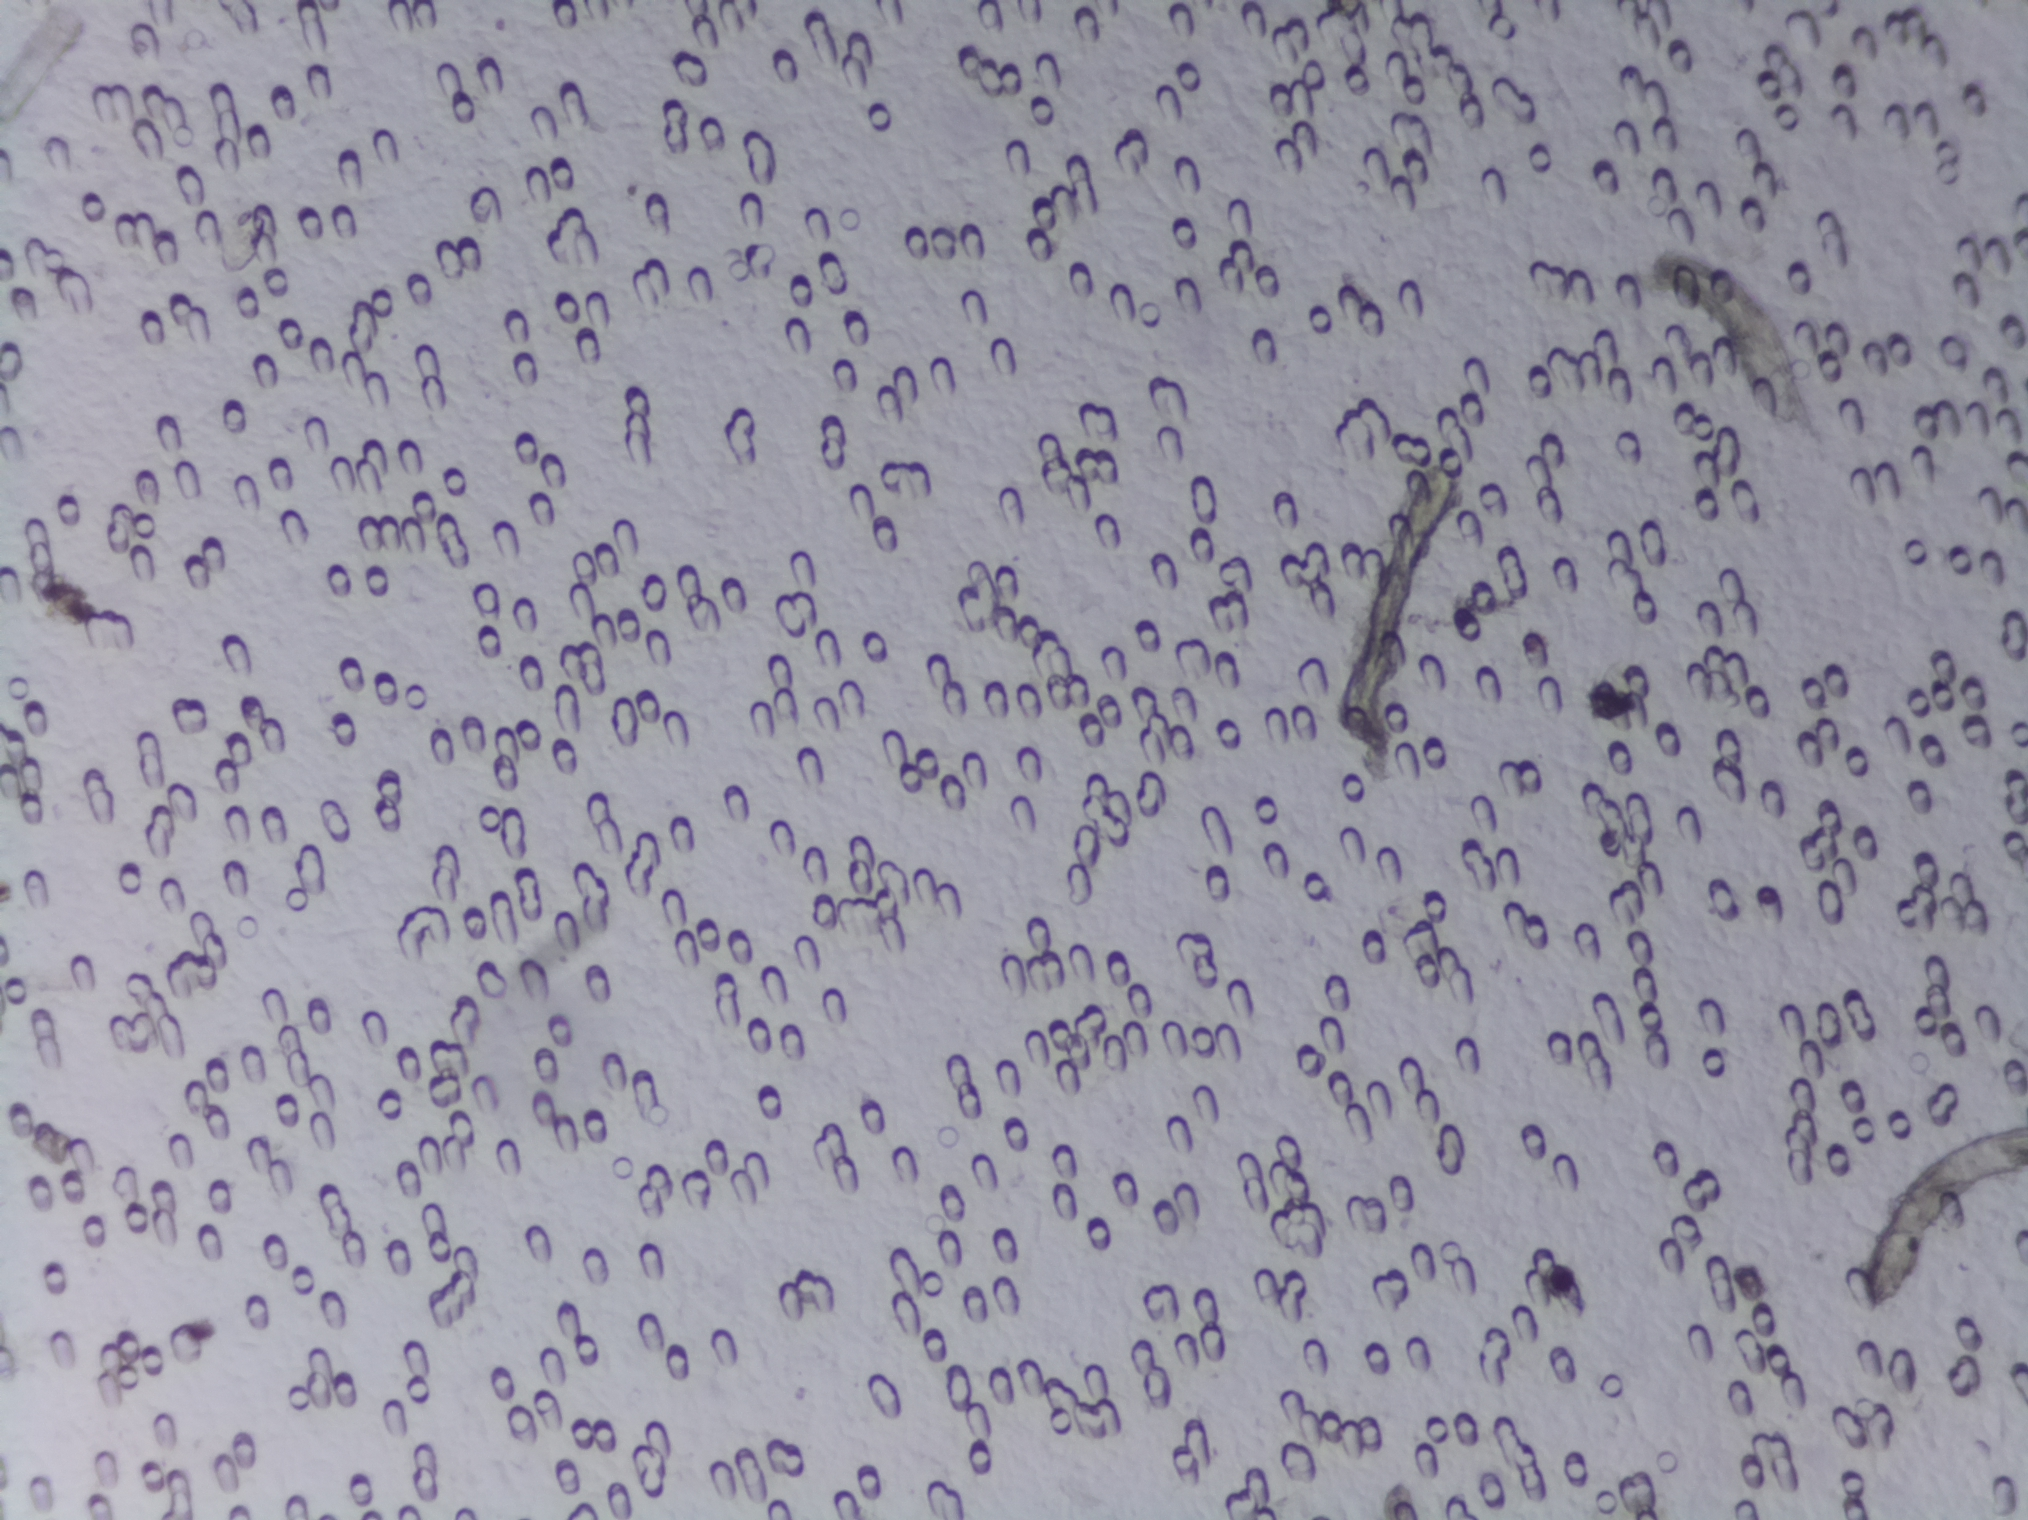
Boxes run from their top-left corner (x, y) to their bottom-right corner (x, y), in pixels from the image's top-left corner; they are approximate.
The expert annotation outlines no Schistosoma egg in this image.
Photomicrograph of a urine filtration membrane, 4× objective.